Photomicrograph of a urine filtration membrane, 4× objective.
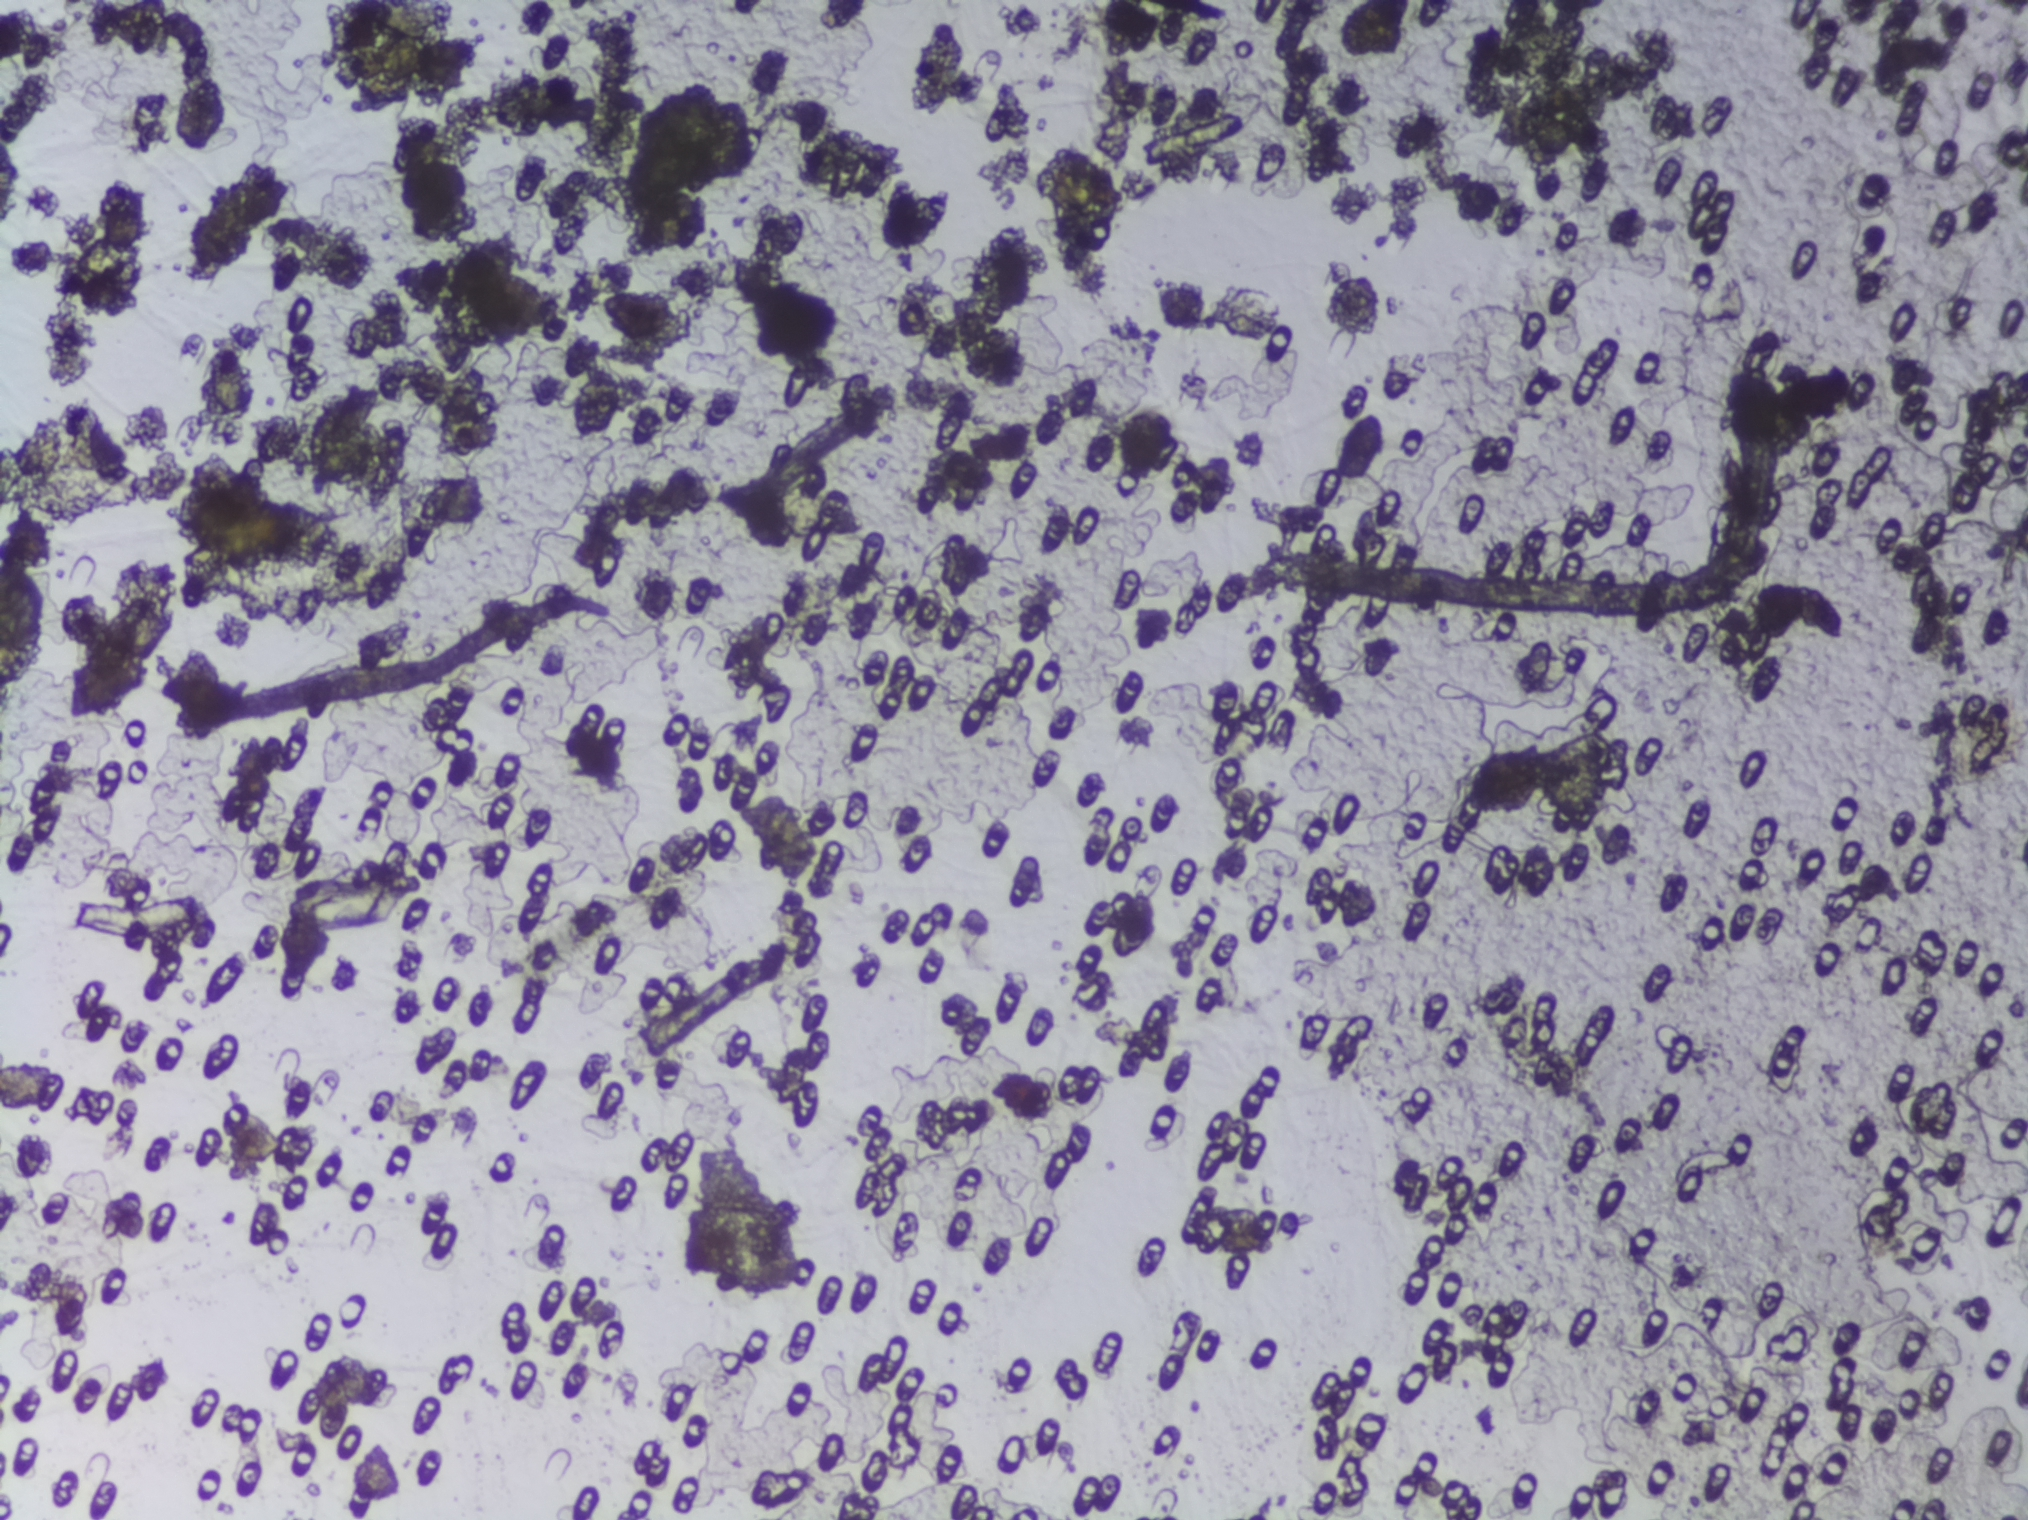
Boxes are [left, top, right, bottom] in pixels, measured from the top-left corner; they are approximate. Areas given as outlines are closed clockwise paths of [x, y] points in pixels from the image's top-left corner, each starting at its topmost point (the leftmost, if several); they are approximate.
No area of this image was outlined as a Schistosoma egg.